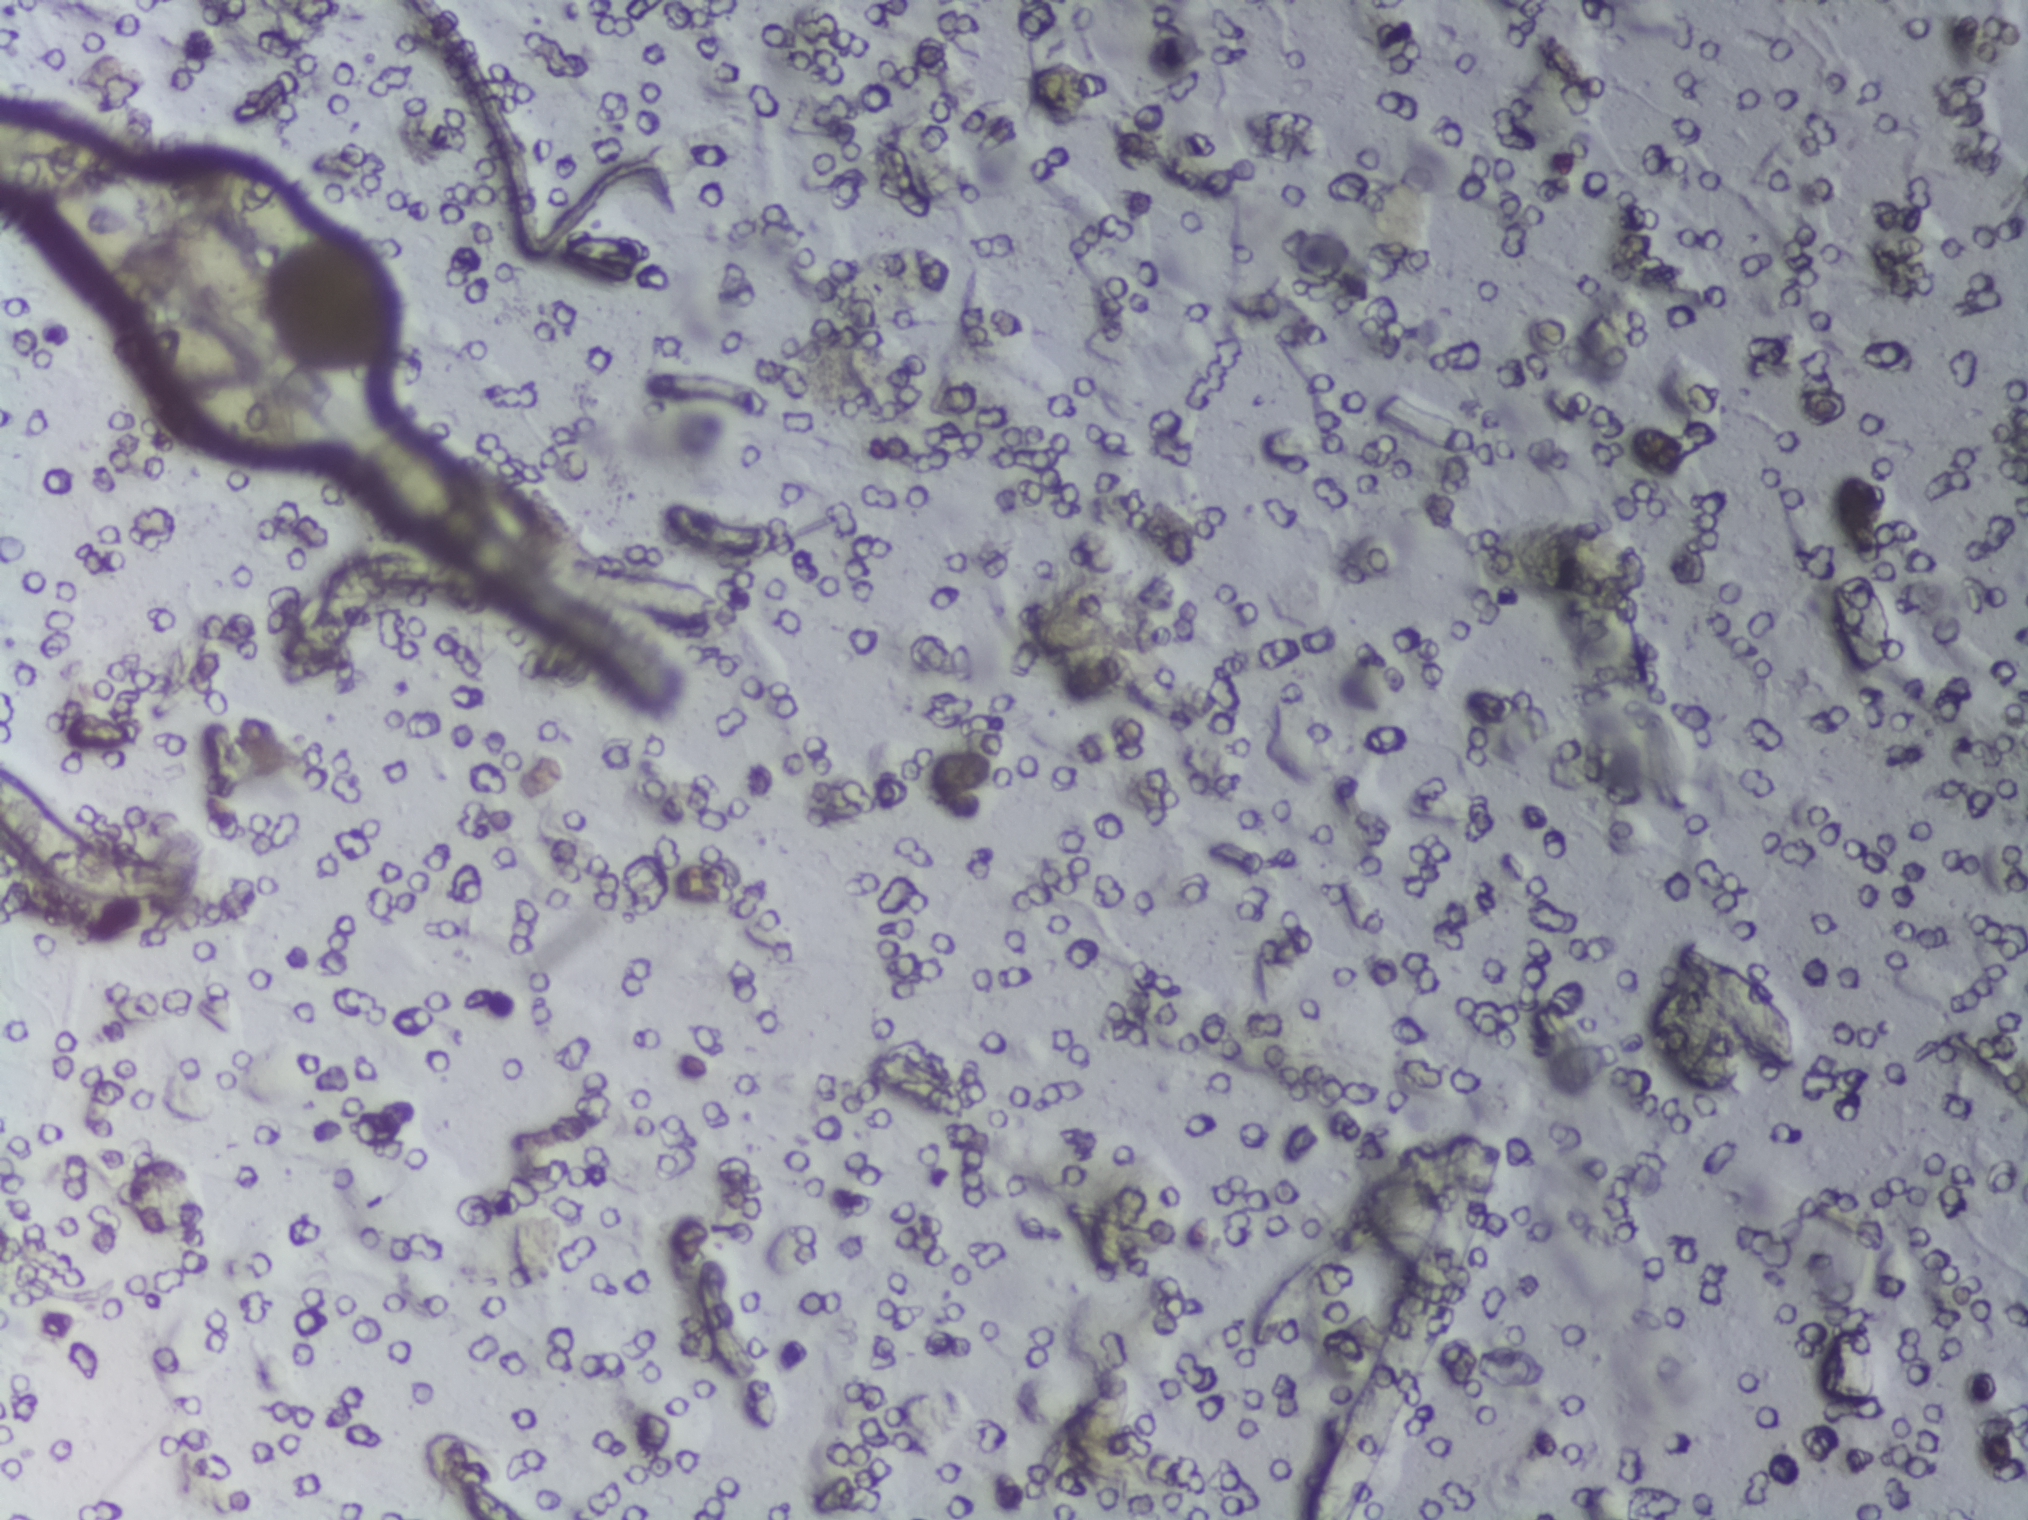
Microscope photograph (4× objective) of a membrane that a urine sample was filtered through.
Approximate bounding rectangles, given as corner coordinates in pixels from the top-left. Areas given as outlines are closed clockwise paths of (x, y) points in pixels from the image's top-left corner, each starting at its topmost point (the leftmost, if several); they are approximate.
Schistosoma eggs are outlined in two areas of this image, listed from left to right: outline (0, 110), (70, 123), (113, 159), (114, 169), (177, 175), (182, 161), (193, 156), (228, 157), (262, 168), (277, 193), (324, 230), (311, 254), (258, 254), (281, 321), (282, 386), (312, 403), (305, 406), (341, 443), (338, 456), (267, 457), (203, 446), (161, 423), (146, 398), (149, 386), (120, 365), (111, 340), (138, 325), (186, 320), (171, 258), (130, 270), (97, 269), (55, 250), (38, 229), (43, 193), (0, 178) (eggs clustered together; reaching the left edge of the frame) and box (x1=361, y1=429, x2=486, y2=557). An outlined area can hold more than one egg.